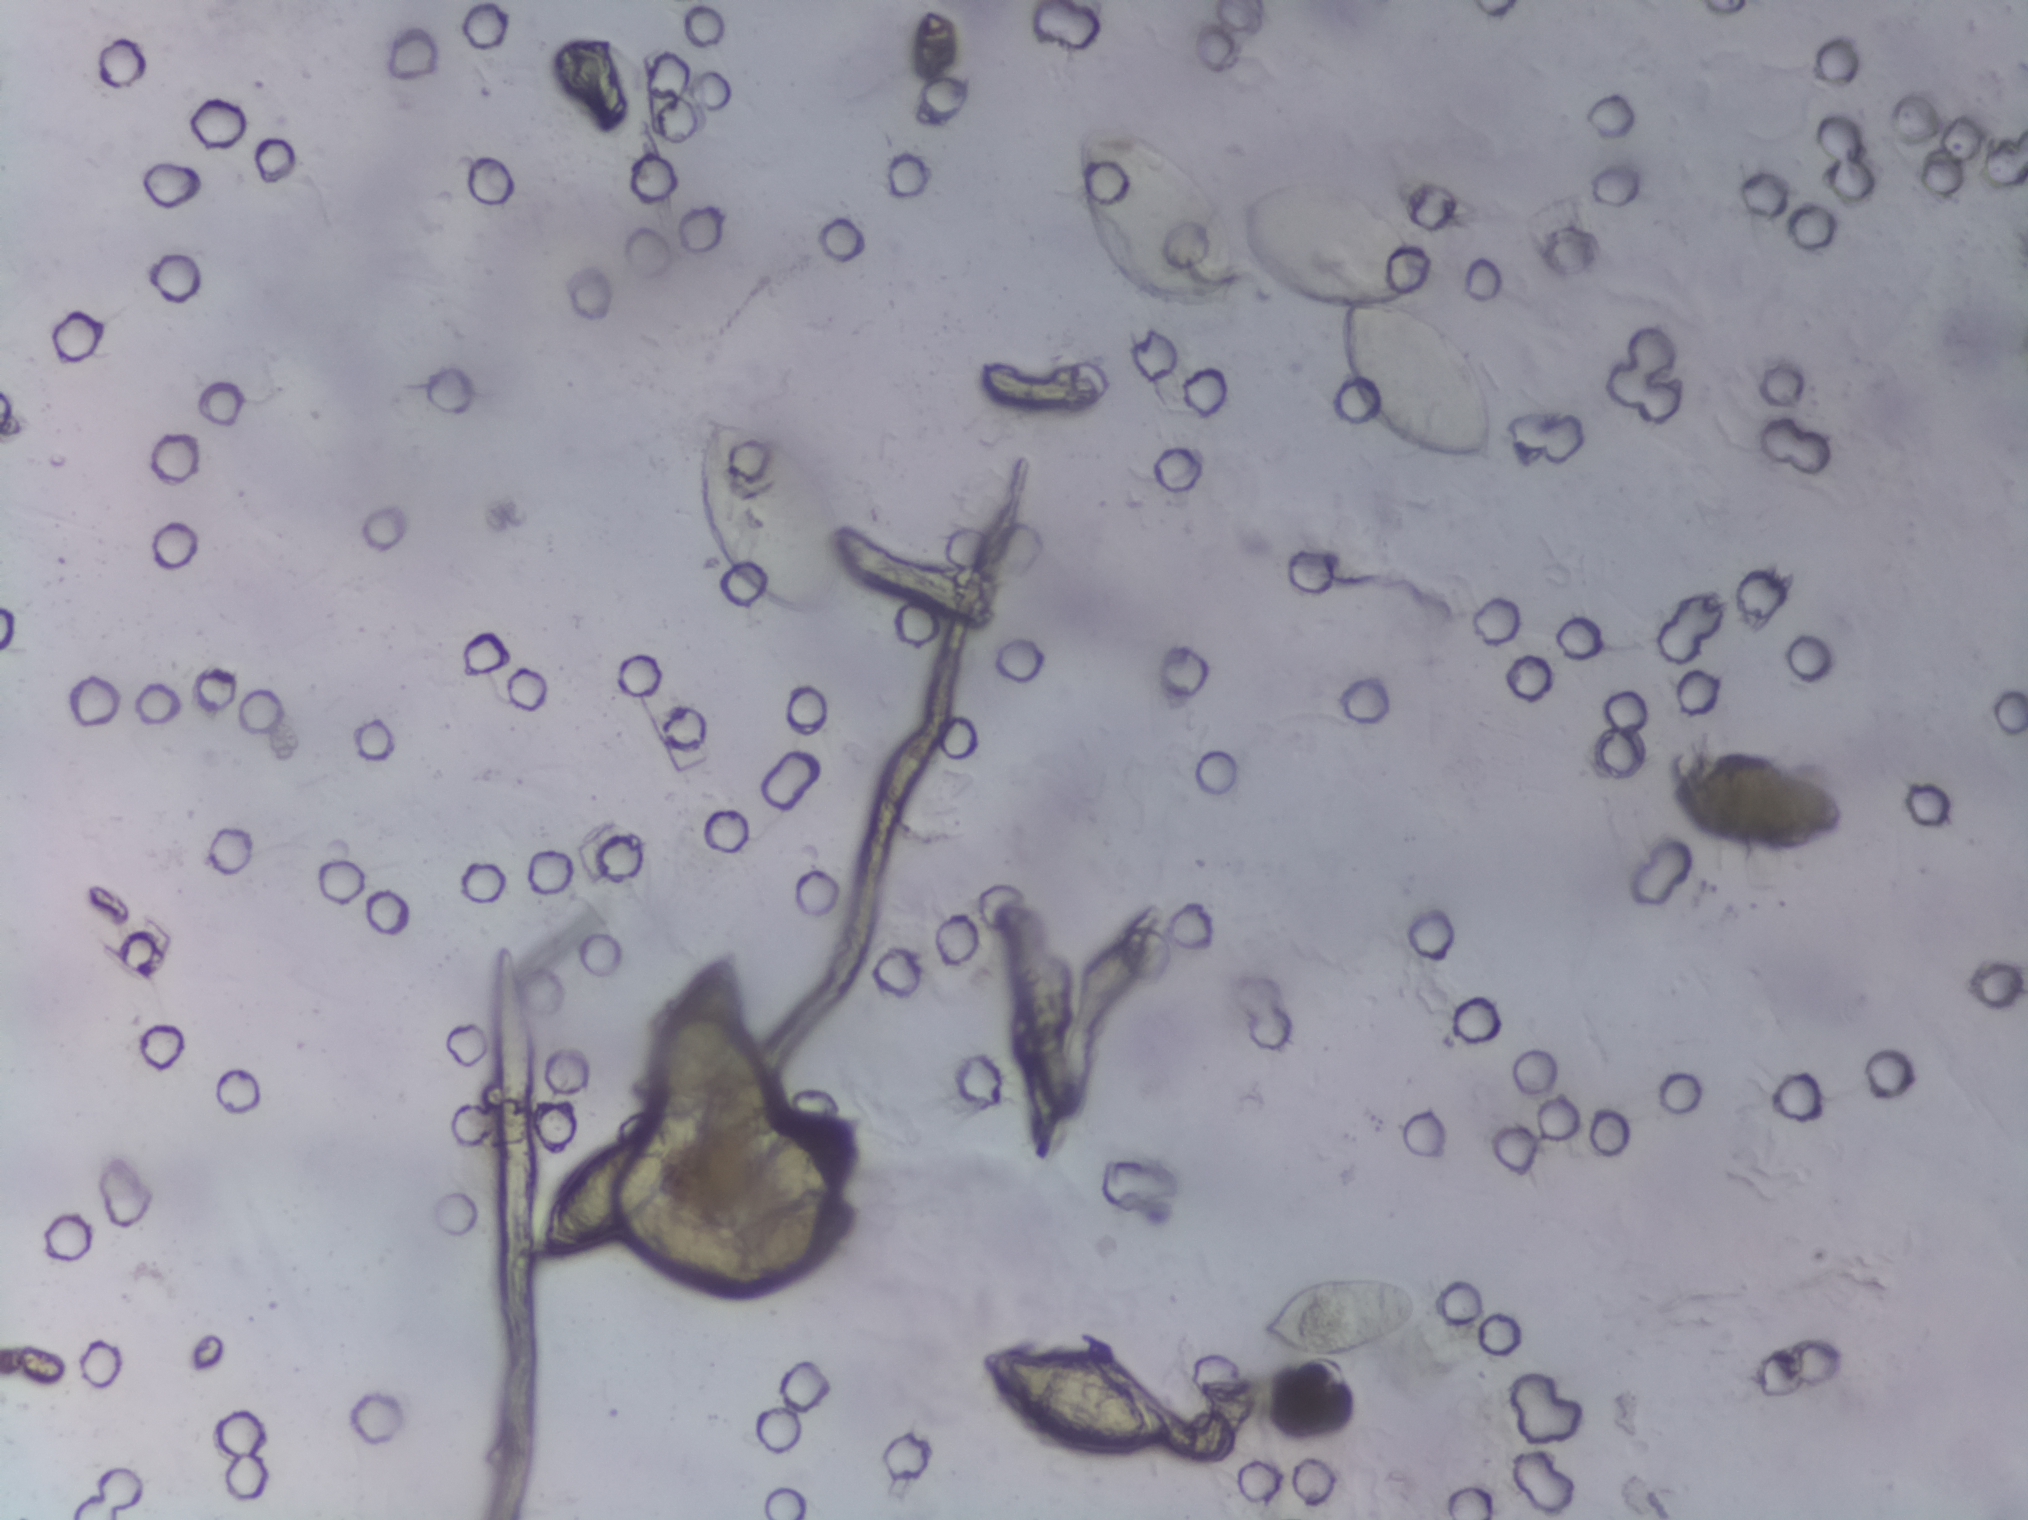
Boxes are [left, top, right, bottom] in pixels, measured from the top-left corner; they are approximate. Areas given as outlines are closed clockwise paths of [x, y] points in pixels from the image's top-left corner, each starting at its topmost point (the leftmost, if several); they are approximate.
Areas outlined as Schistosoma eggs, left to right:
1. box [540, 1135, 676, 1248]
2. box [653, 955, 746, 1116]
3. box [685, 412, 857, 626]
4. box [734, 1103, 874, 1282]
5. box [977, 1347, 1170, 1462]
6. outline [1090, 116], [1173, 146], [1232, 201], [1258, 179], [1302, 169], [1379, 195], [1401, 210], [1422, 237], [1431, 267], [1432, 280], [1414, 295], [1460, 322], [1487, 372], [1495, 402], [1495, 468], [1455, 471], [1406, 453], [1346, 382], [1338, 311], [1298, 300], [1267, 274], [1257, 313], [1228, 325], [1184, 318], [1119, 286], [1076, 208], [1078, 145] (a cluster of eggs)
7. box [1254, 1275, 1418, 1367]
8. box [1656, 746, 1852, 856]
A single outlined area may contain several eggs.
Microscope photograph (4× objective) of a membrane that a urine sample was filtered through.